One field of view of a urine filter membrane, 4× objective, 2028 × 1520 pixels.
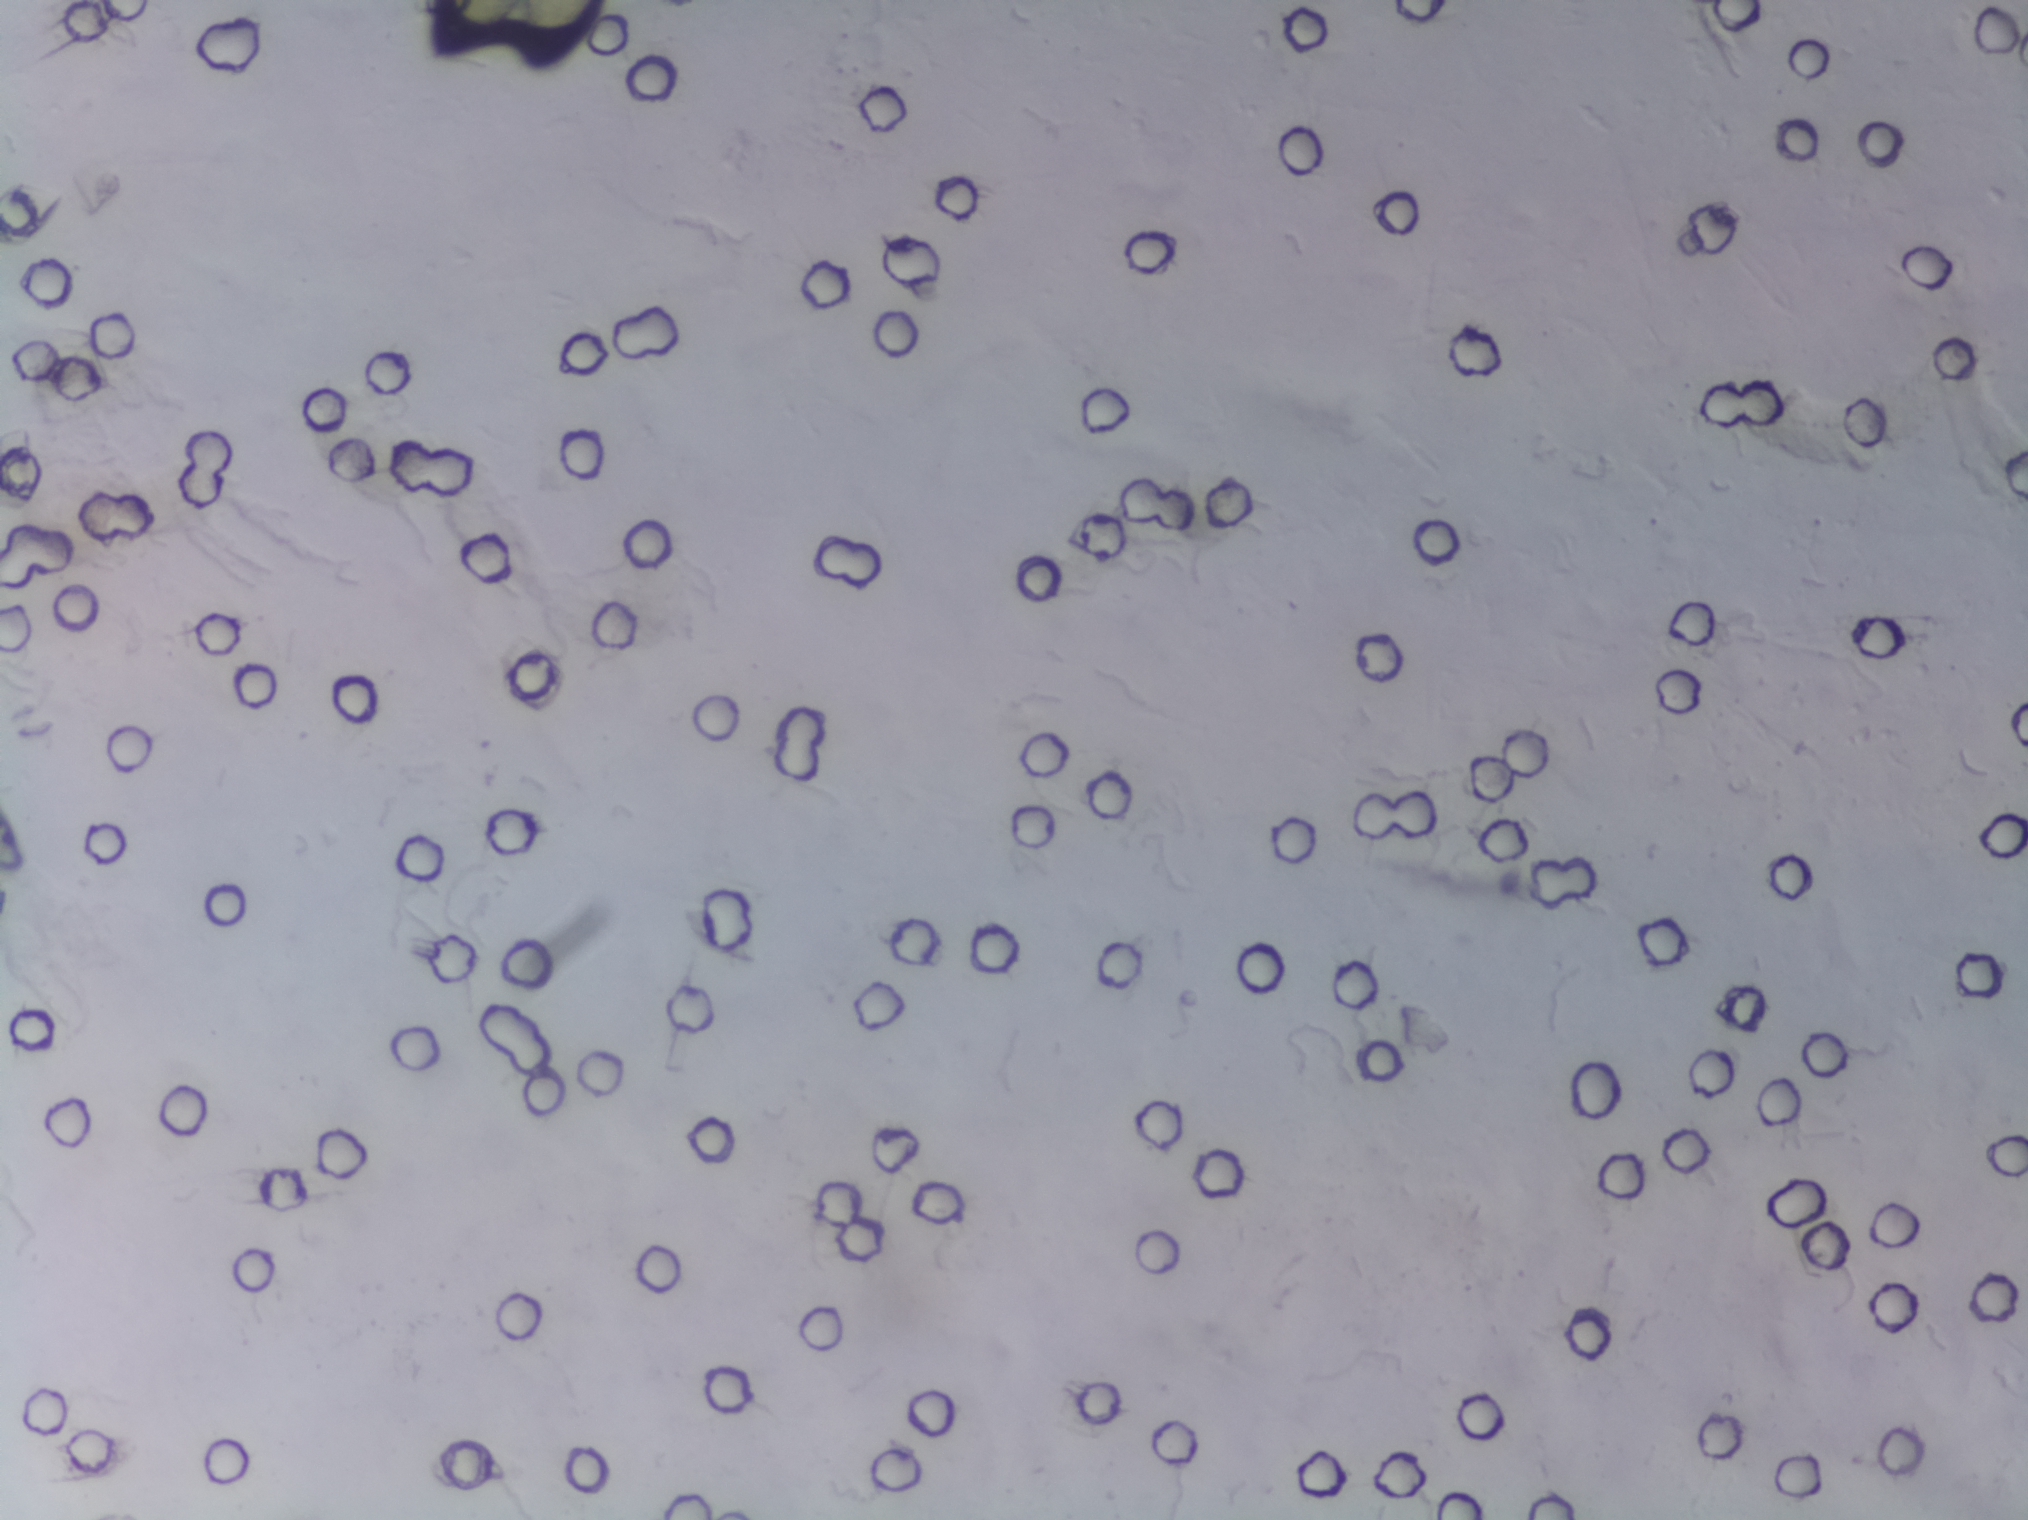
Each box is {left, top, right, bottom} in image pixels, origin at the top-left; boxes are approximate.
Schistosoma eggs are outlined in one area of this image: {425, 0, 610, 74} (reaching the top edge of the frame). An outlined area can hold more than one egg.